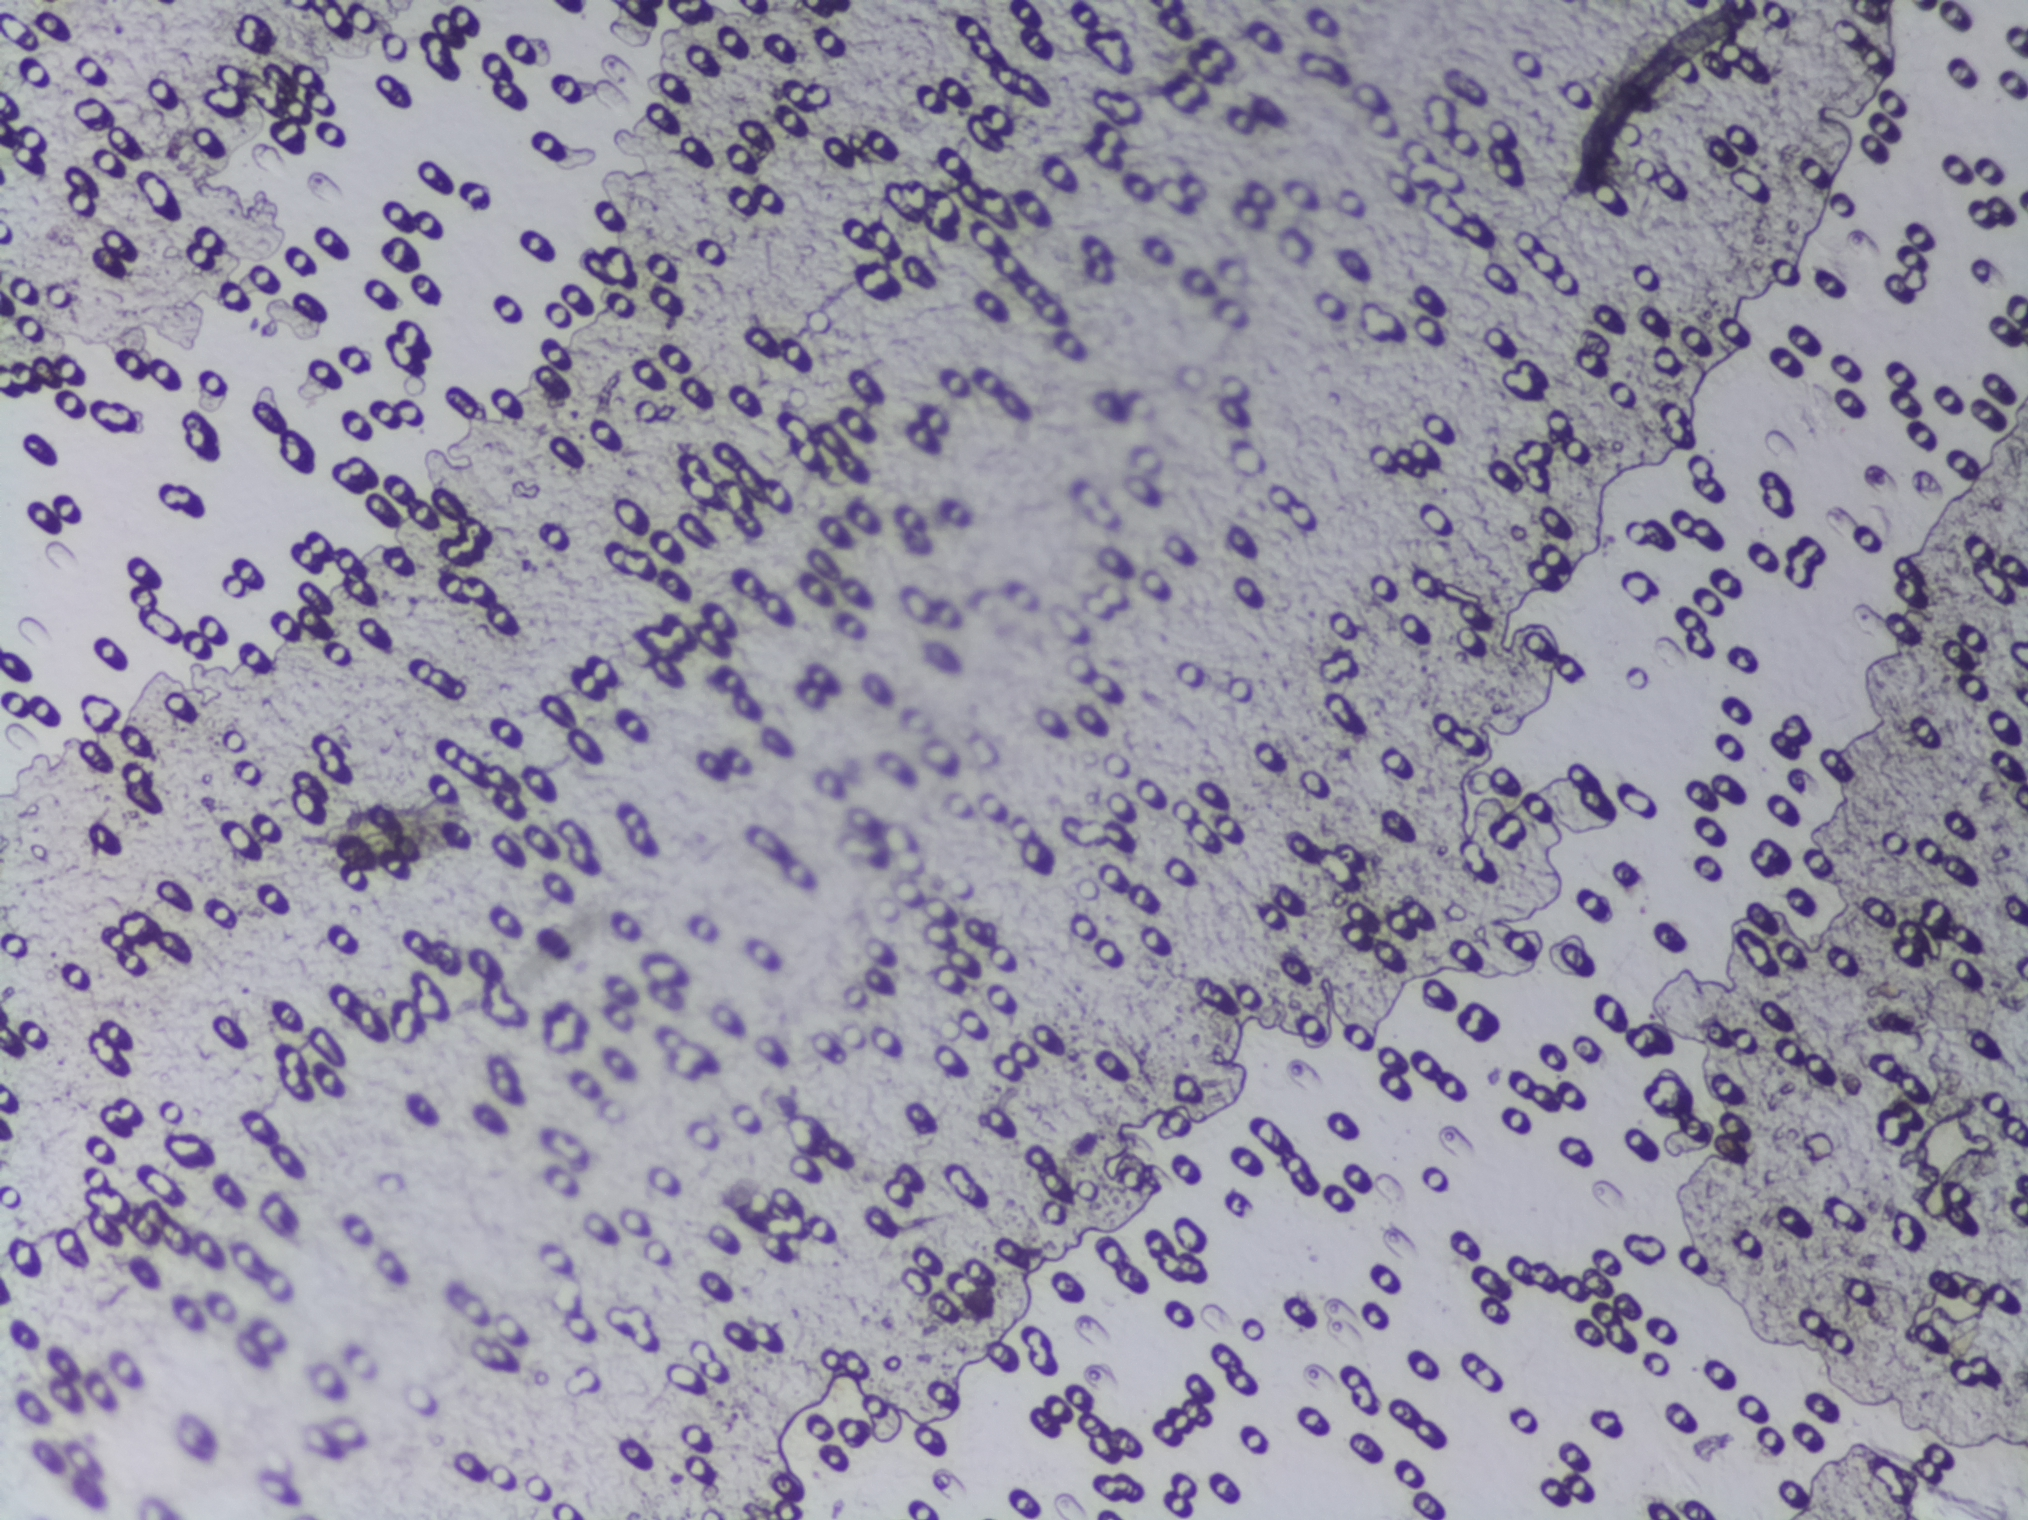
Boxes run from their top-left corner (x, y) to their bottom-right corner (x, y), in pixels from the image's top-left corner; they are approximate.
No Schistosoma egg is outlined in this image's expert annotation.
Photograph from an automated digital microscope: urine filter membrane, 4× objective.